Photograph from an automated digital microscope: urine filter membrane, 4× objective.
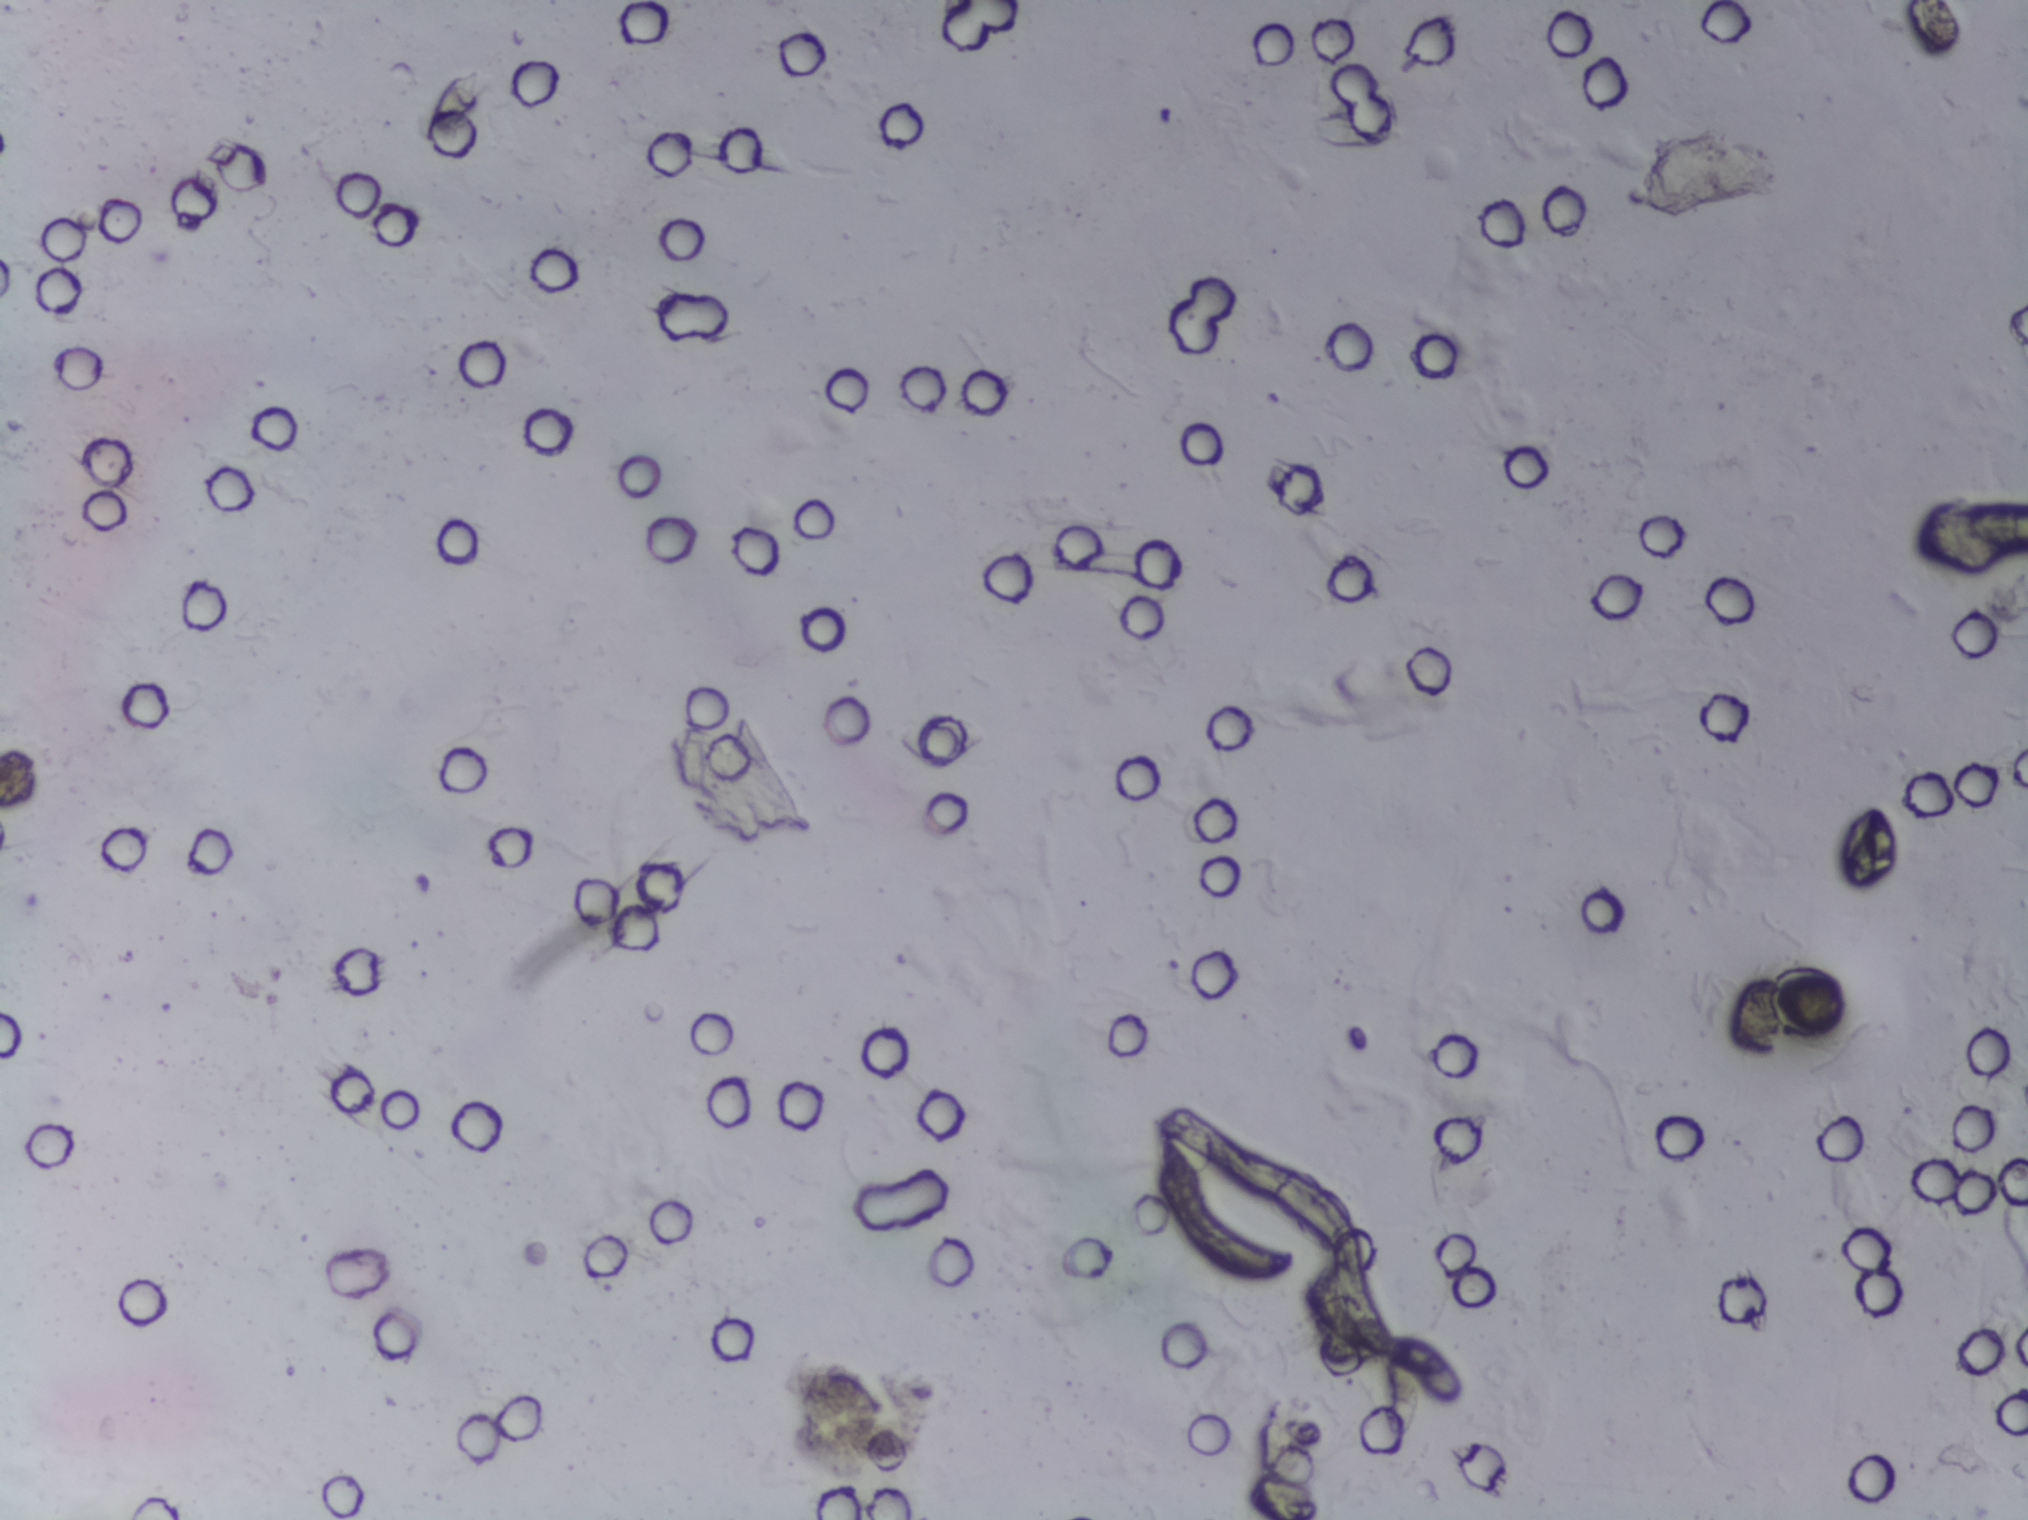
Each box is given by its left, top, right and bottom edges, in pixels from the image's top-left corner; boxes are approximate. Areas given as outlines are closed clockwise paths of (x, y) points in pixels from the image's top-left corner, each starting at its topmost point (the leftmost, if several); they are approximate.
Schistosoma eggs: none outlined.